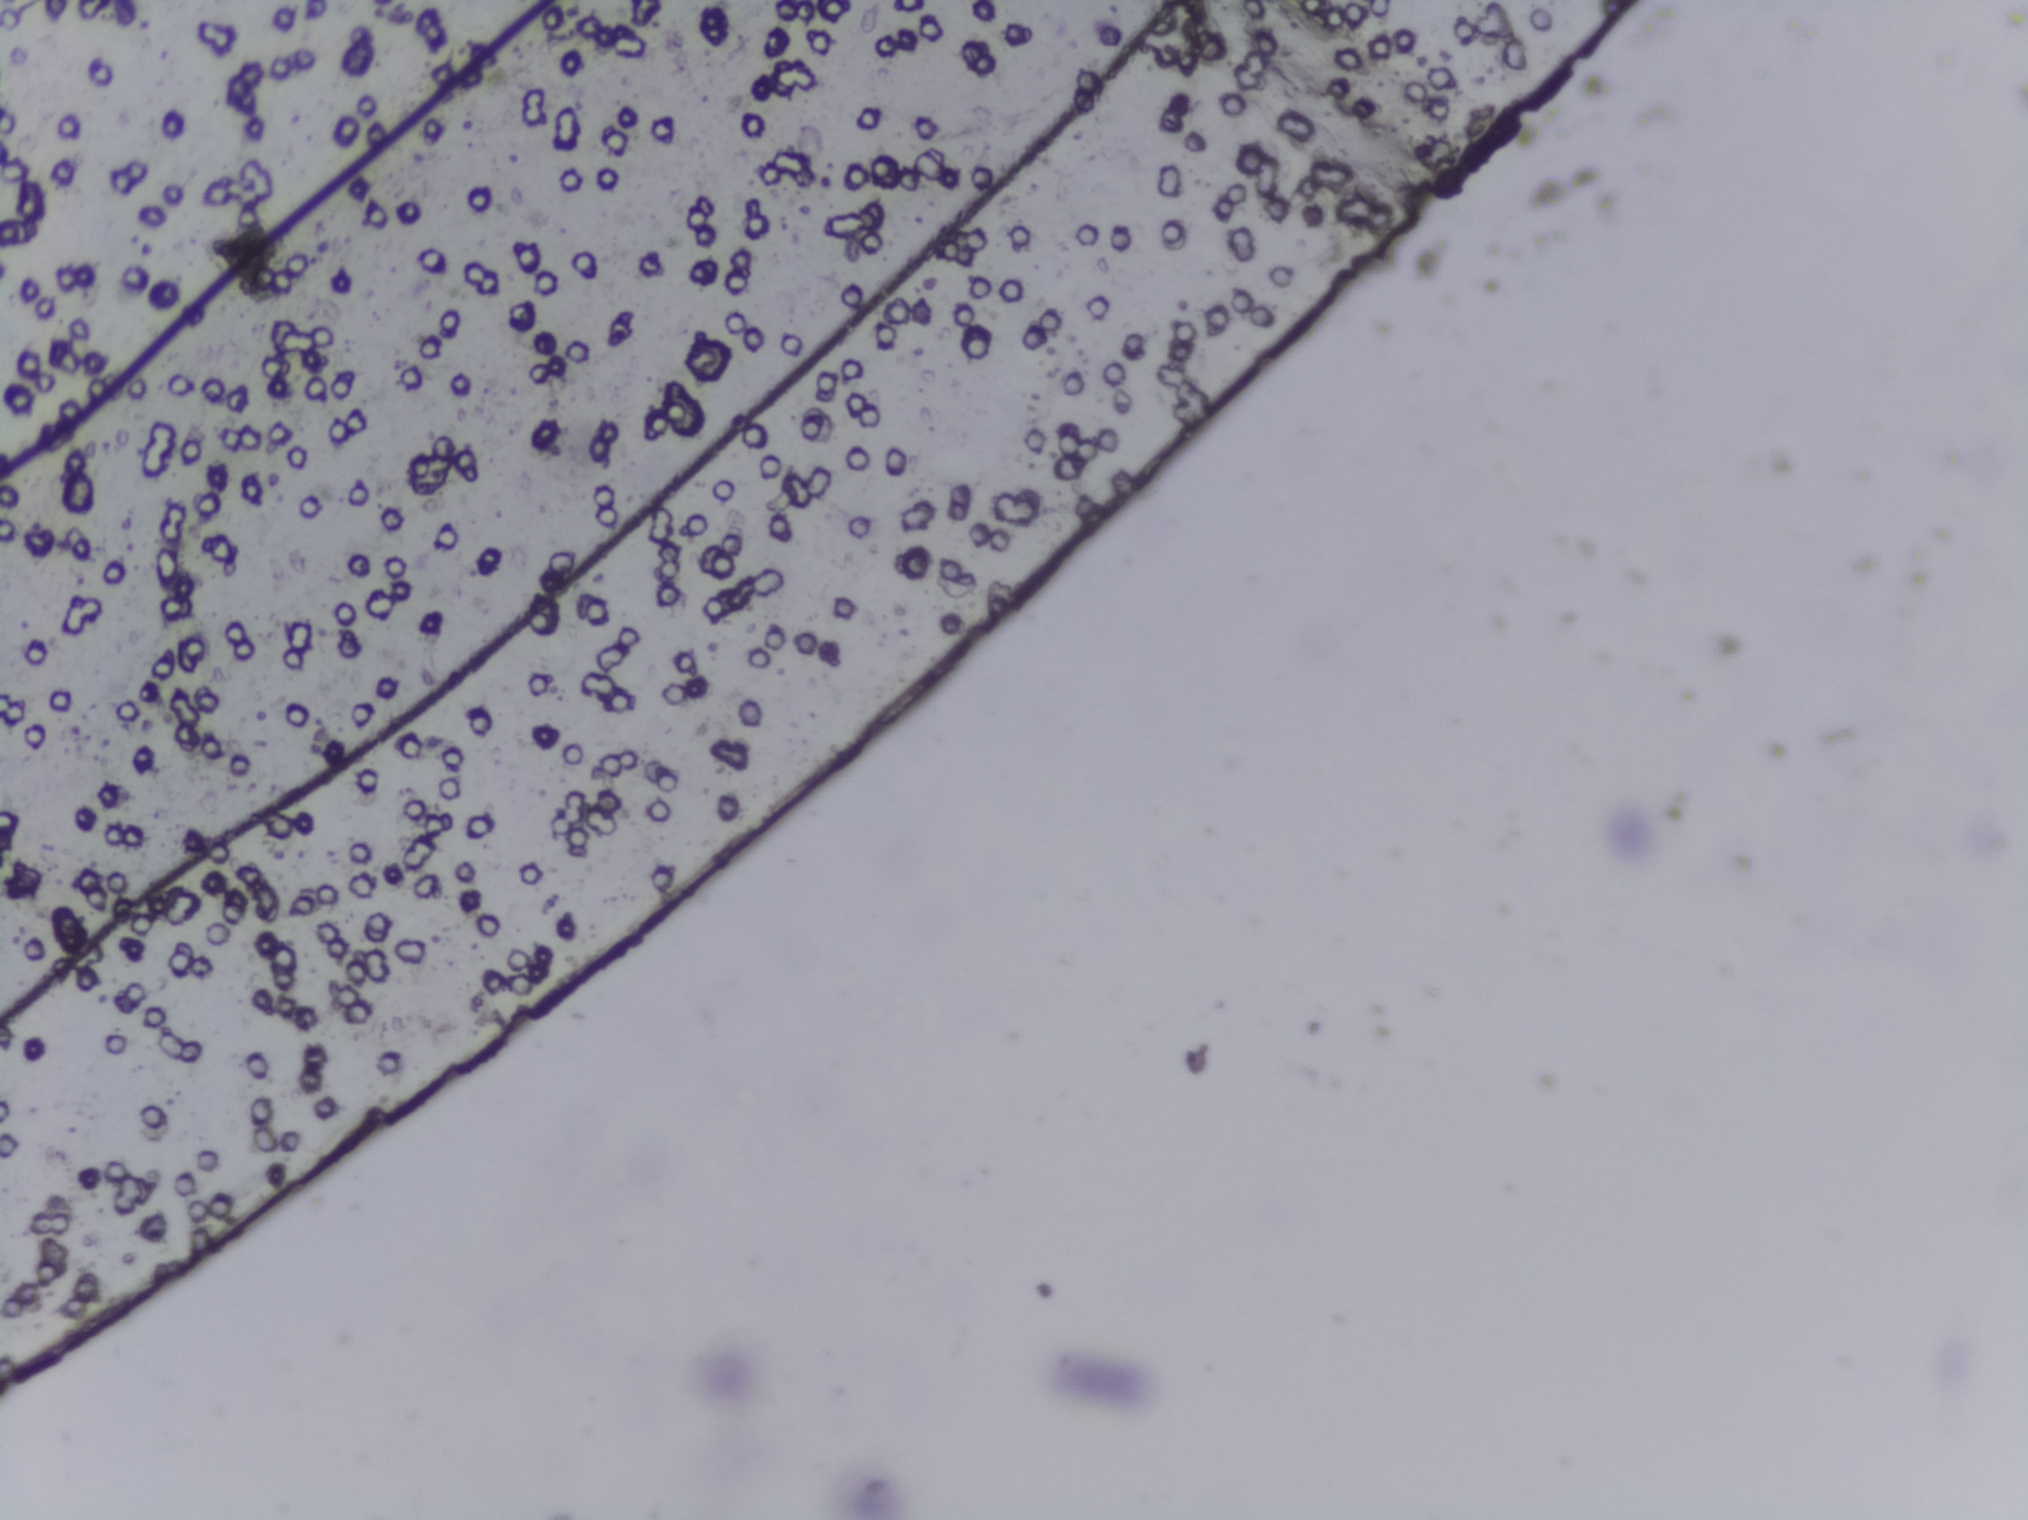
One field of view of a urine filter membrane, 4× objective, 2028 × 1520 pixels.
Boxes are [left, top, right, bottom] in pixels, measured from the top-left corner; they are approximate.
No Schistosoma egg is outlined in this image's expert annotation.